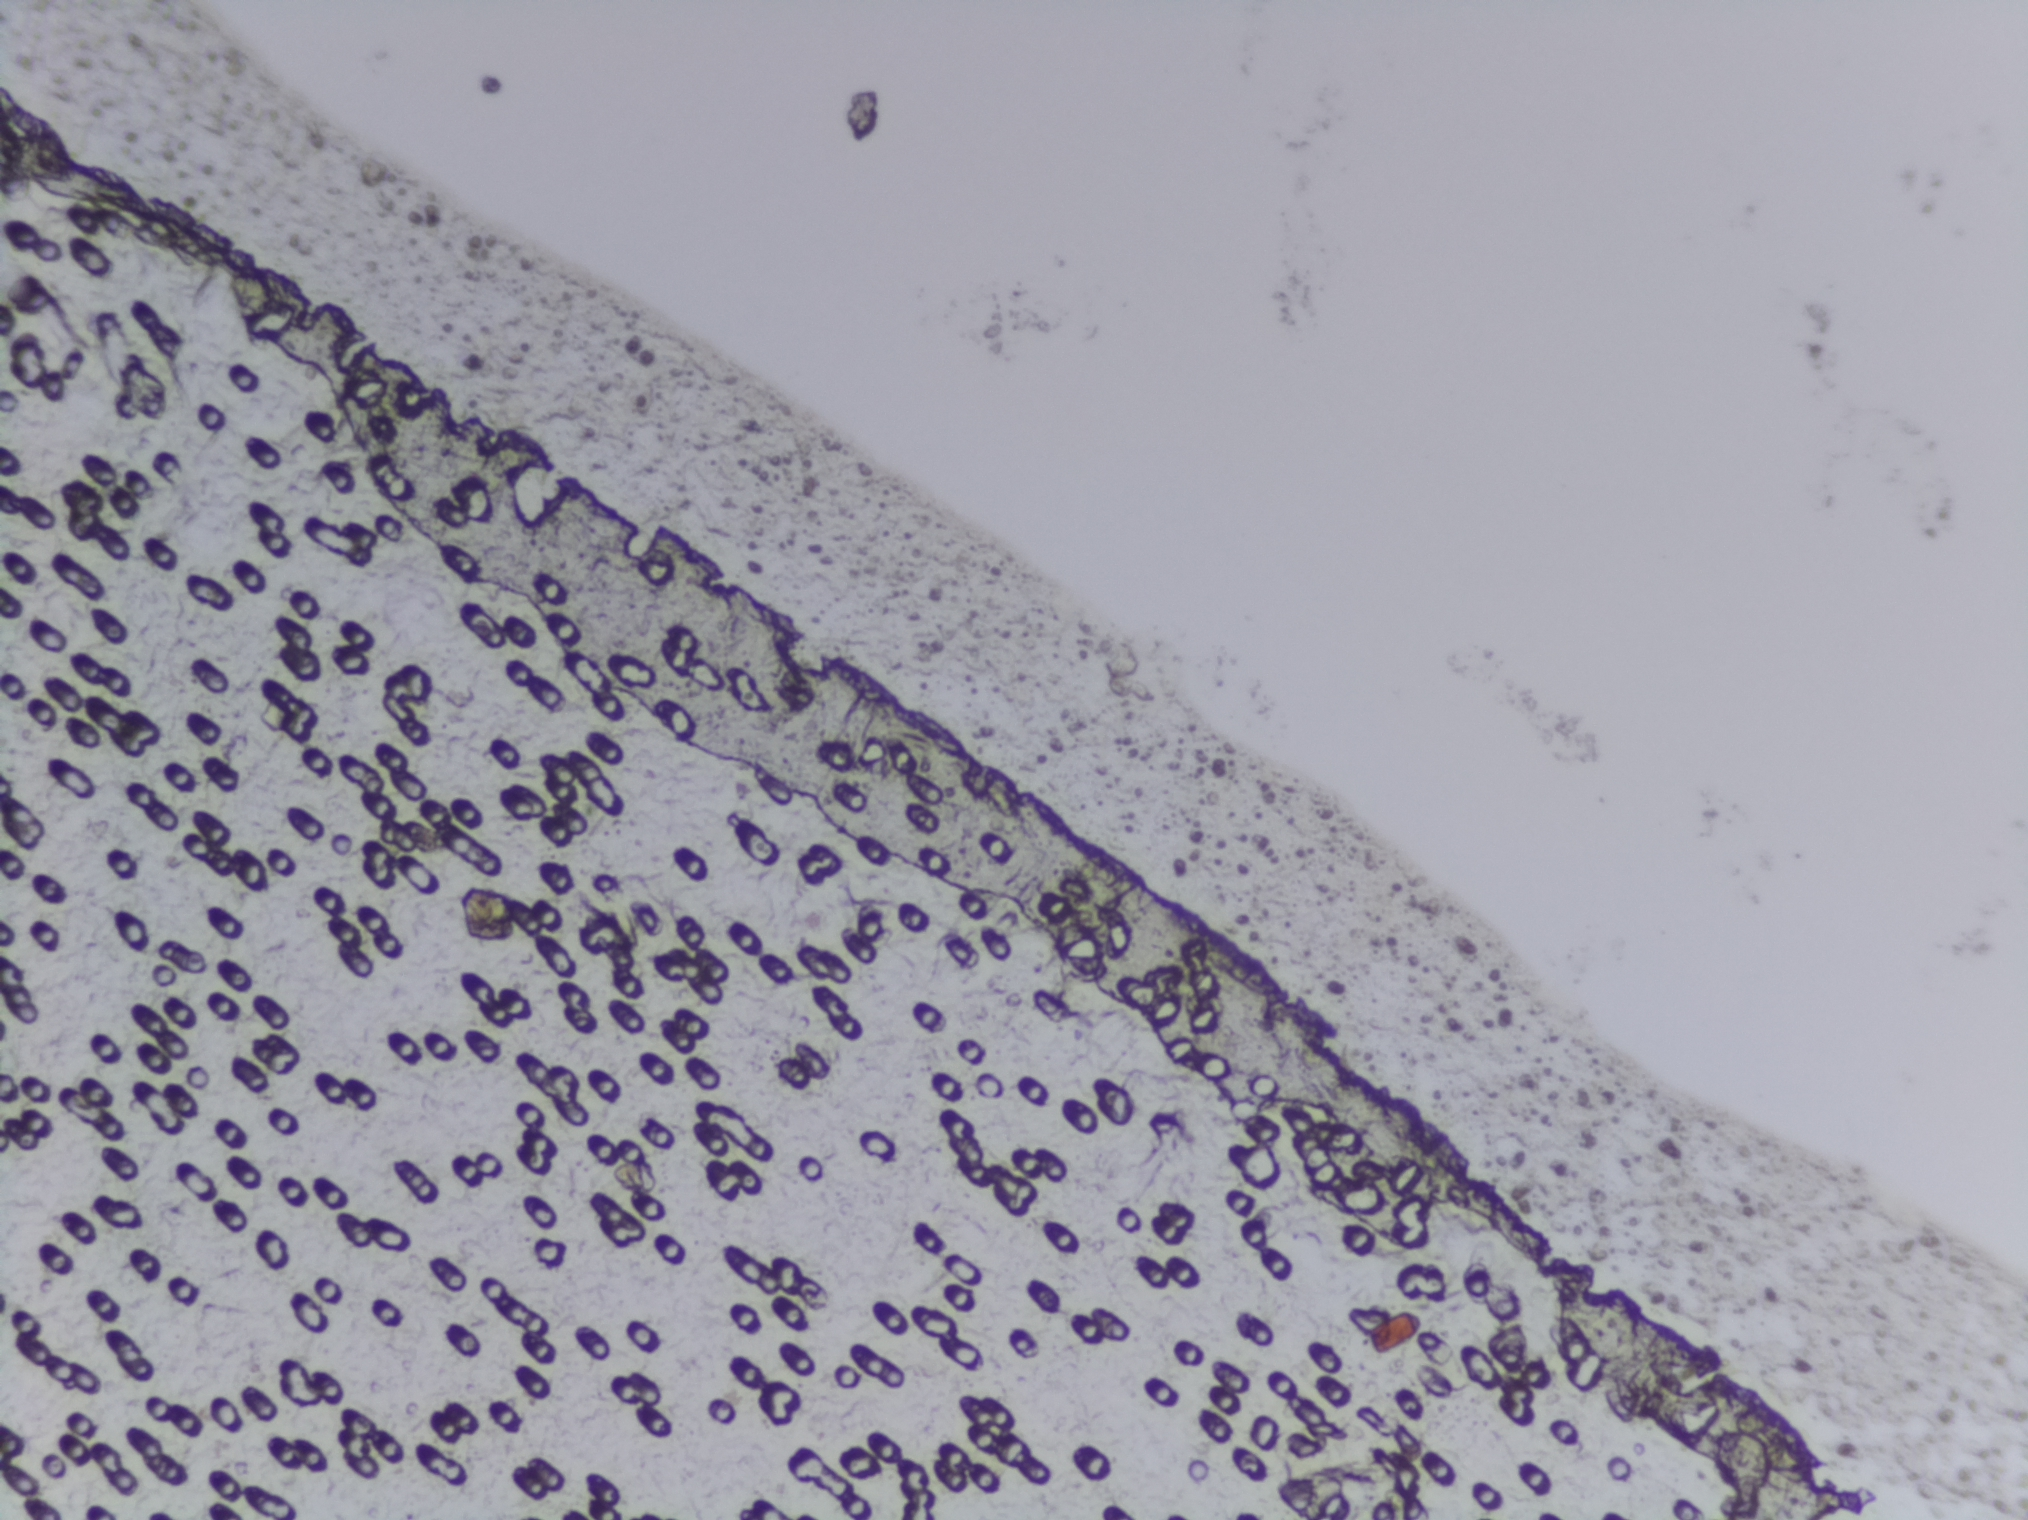
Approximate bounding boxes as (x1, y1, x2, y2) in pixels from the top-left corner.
Schistosoma eggs: none outlined.
One field of view of a urine filter membrane, 4× objective, 2028 × 1520 pixels. The field of view is about 1.5 mm × 1.1 mm.